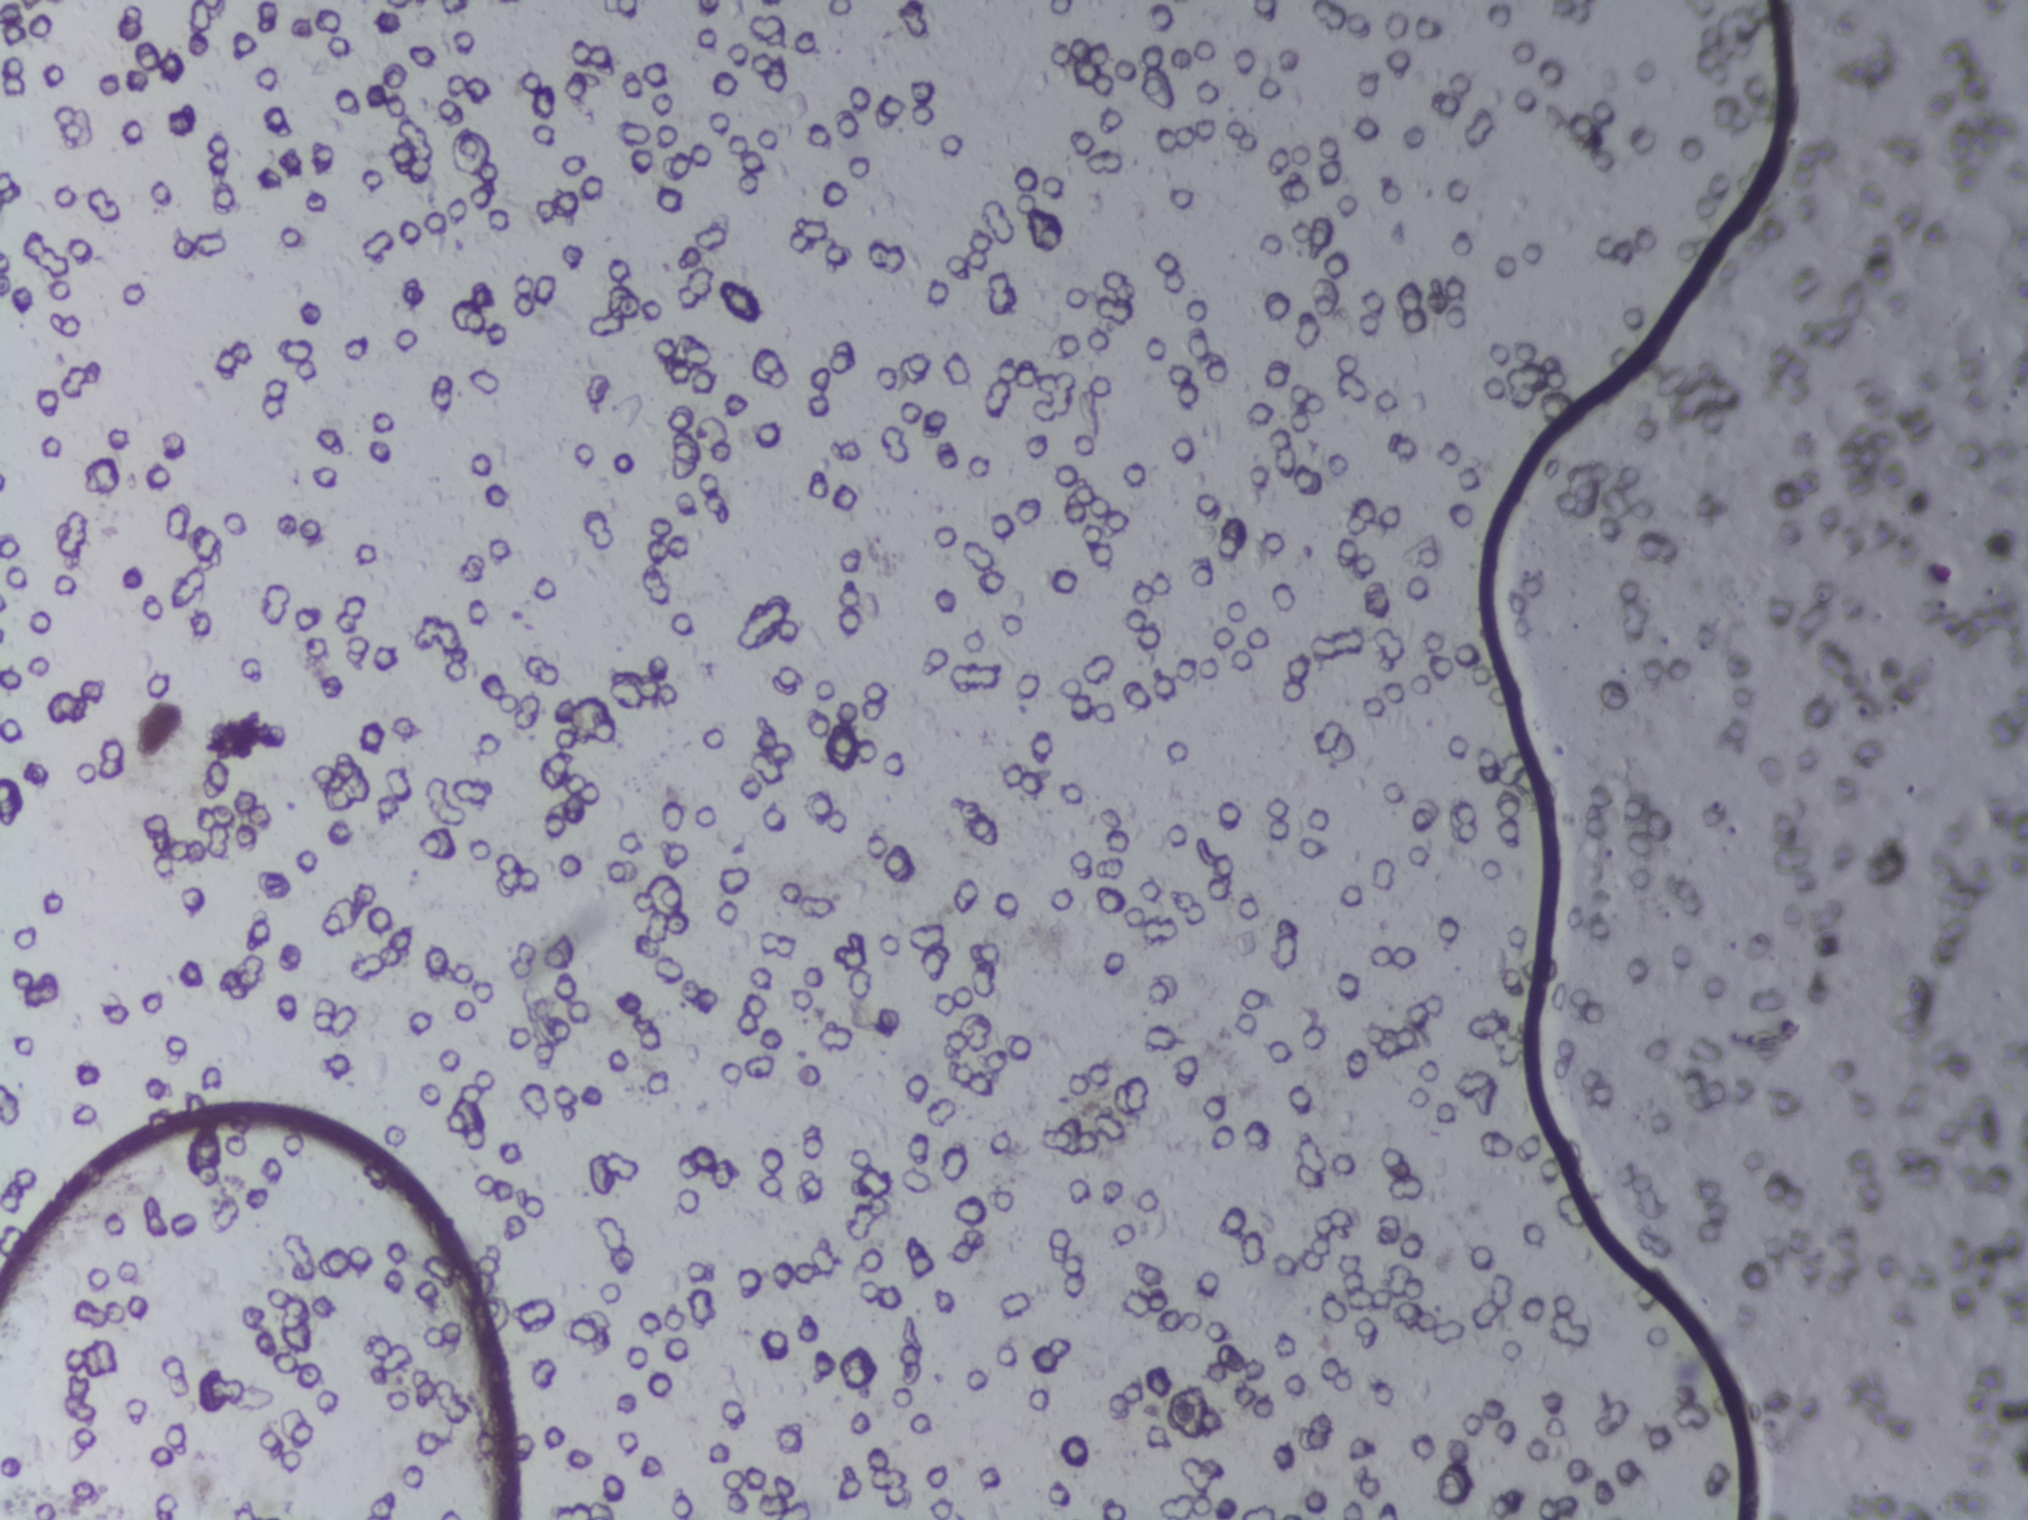
Photograph from an automated digital microscope: urine filter membrane, 4× objective.
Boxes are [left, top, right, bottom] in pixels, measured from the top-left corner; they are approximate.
The expert annotation marks no Schistosoma egg in this field of view.